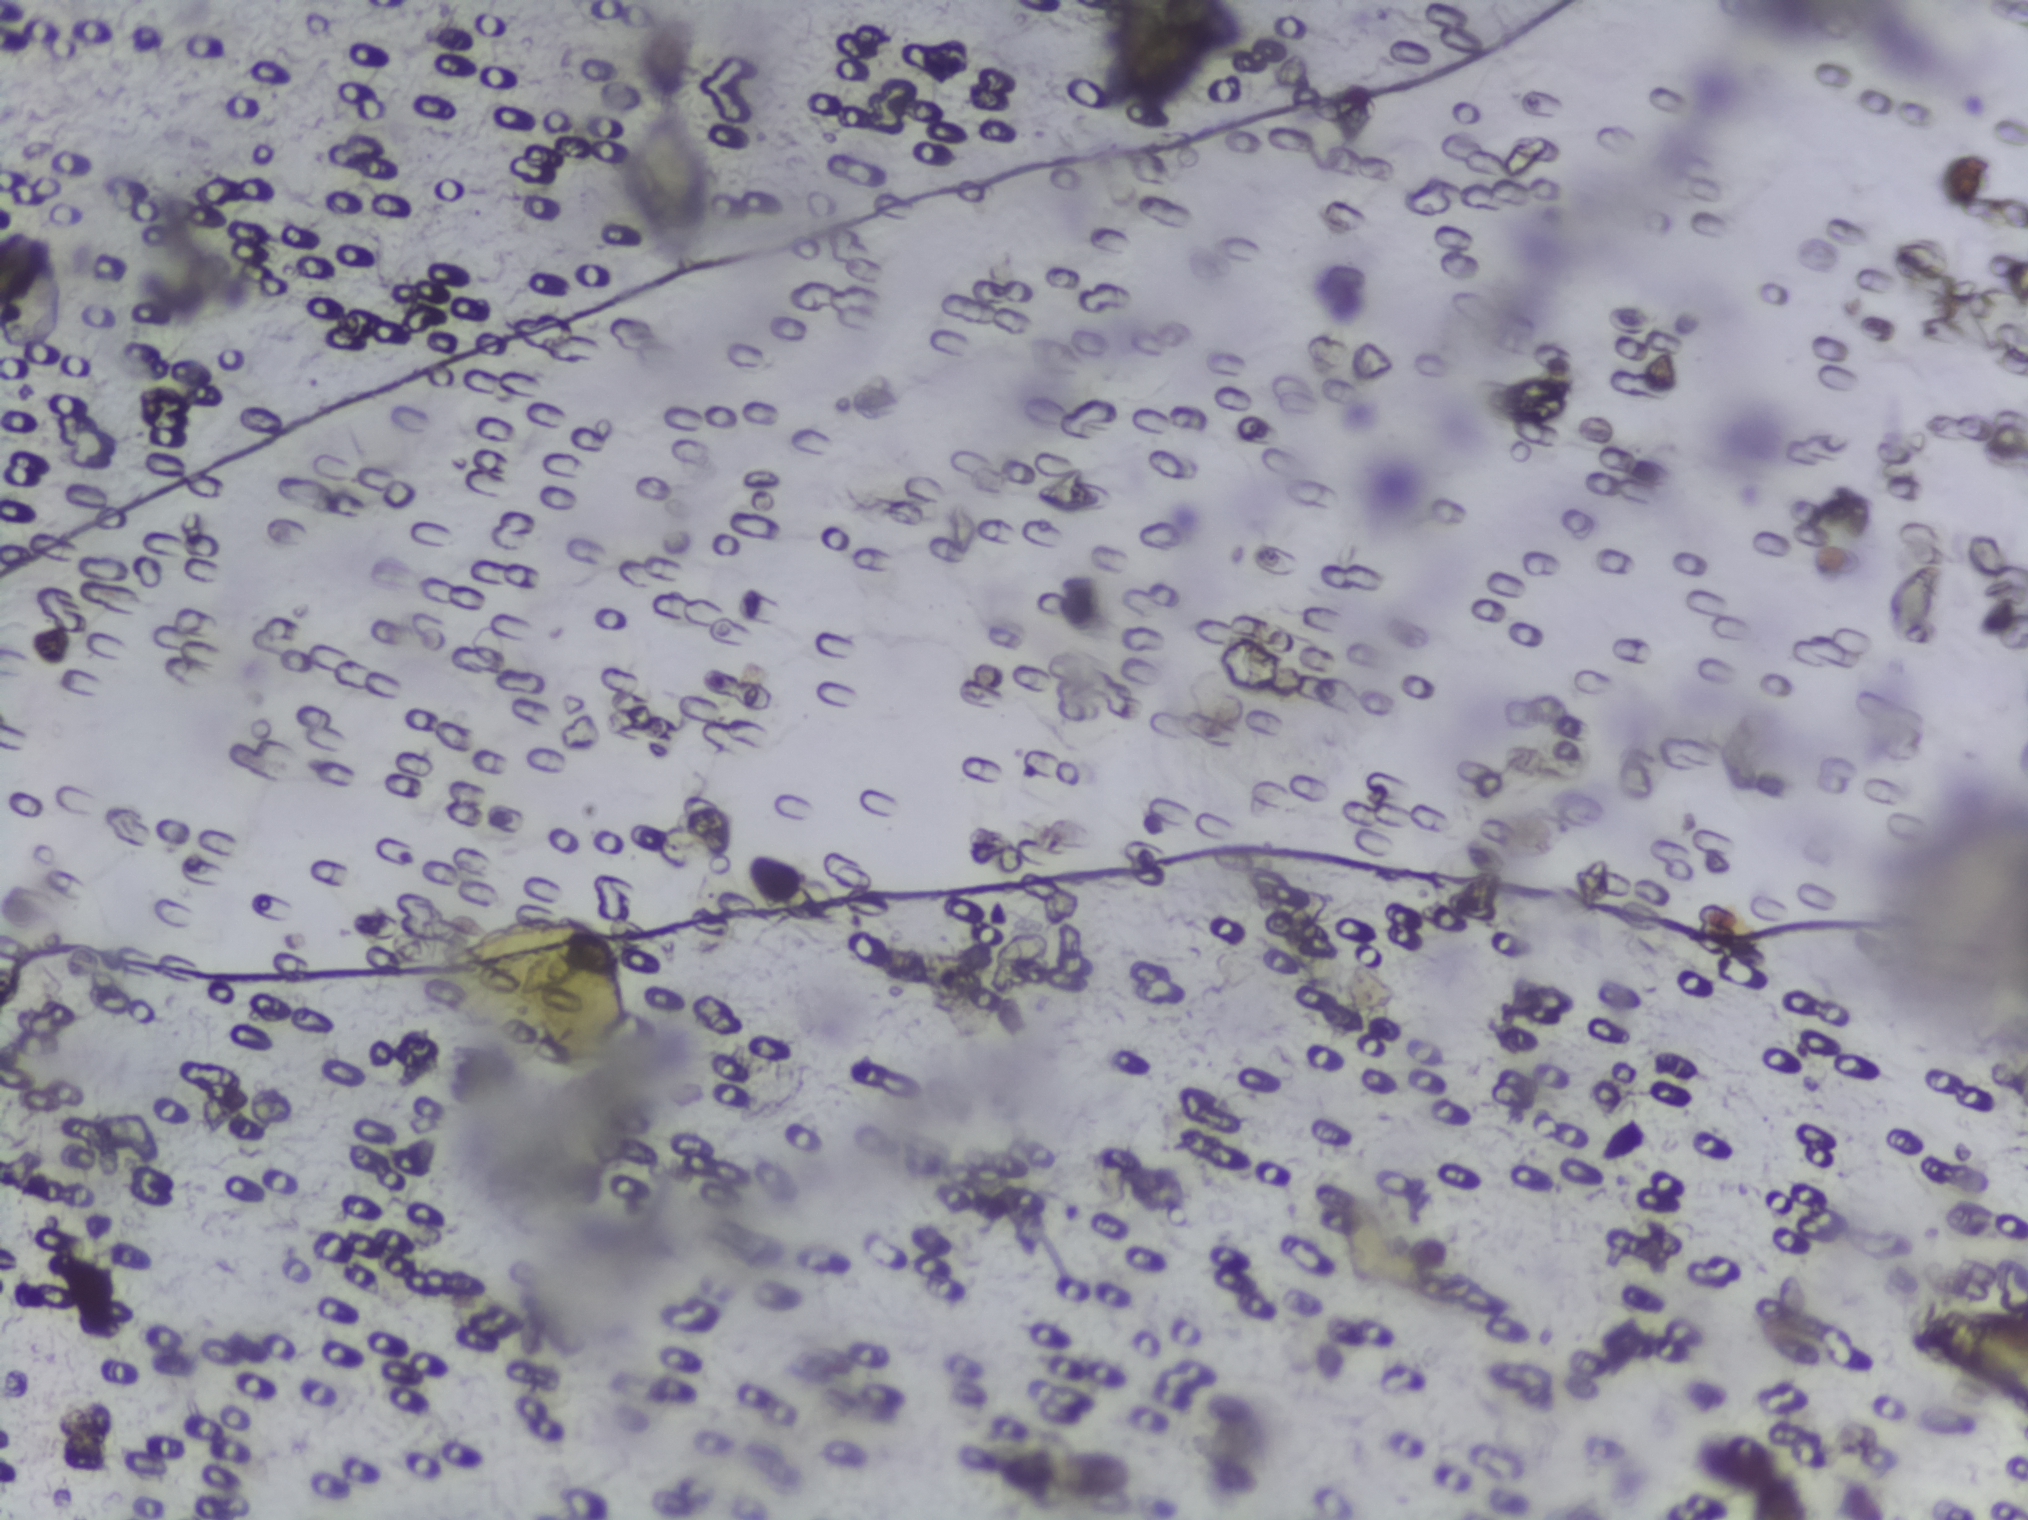
Urine filter membrane photographed through a 4× microscope objective.
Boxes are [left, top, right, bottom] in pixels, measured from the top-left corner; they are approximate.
Findings: one area outlined as Schistosoma eggs. Location: [1915, 1300, 2027, 1418] (reaching the right edge of the frame). An outlined area can hold more than one egg. Any one outlined egg may, rarely, be S. mansoni rather than S. haematobium.